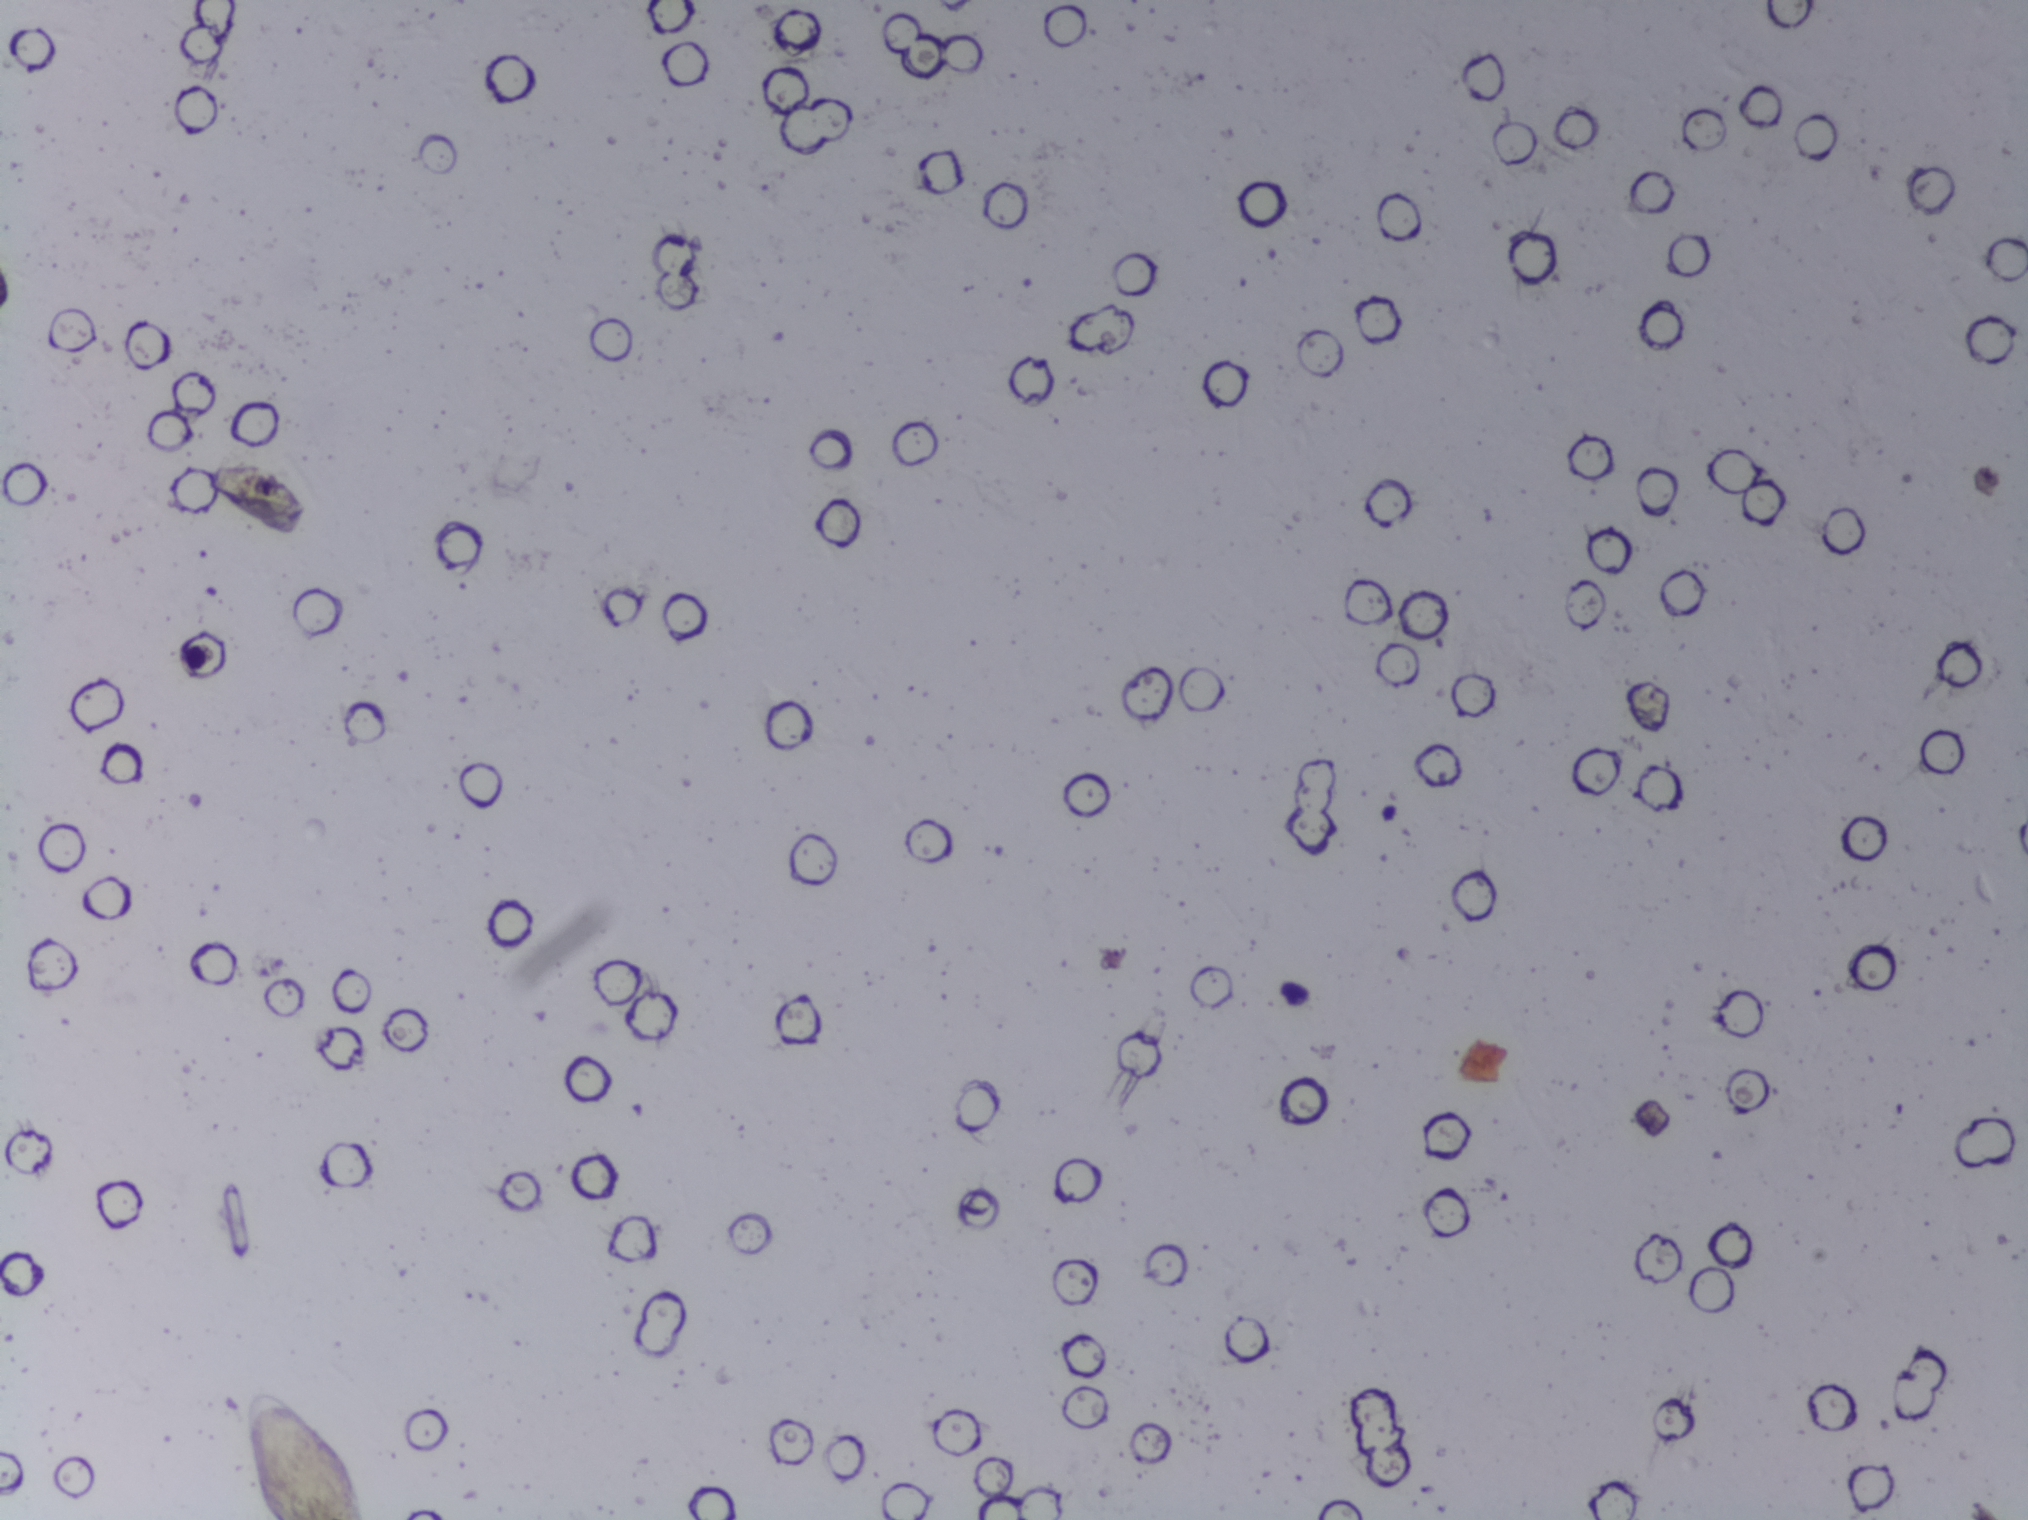
One field of view of a urine filter membrane, 4× objective, 2028 × 1520 pixels.
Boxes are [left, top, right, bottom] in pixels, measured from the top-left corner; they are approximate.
Schistosoma egg areas, outlined: [242, 1390, 370, 1519] (reaching the bottom edge of the frame). About 0.4% of the image's pixels are marked (the marked pixels themselves, not the box around them). An outlined area can hold more than one egg.